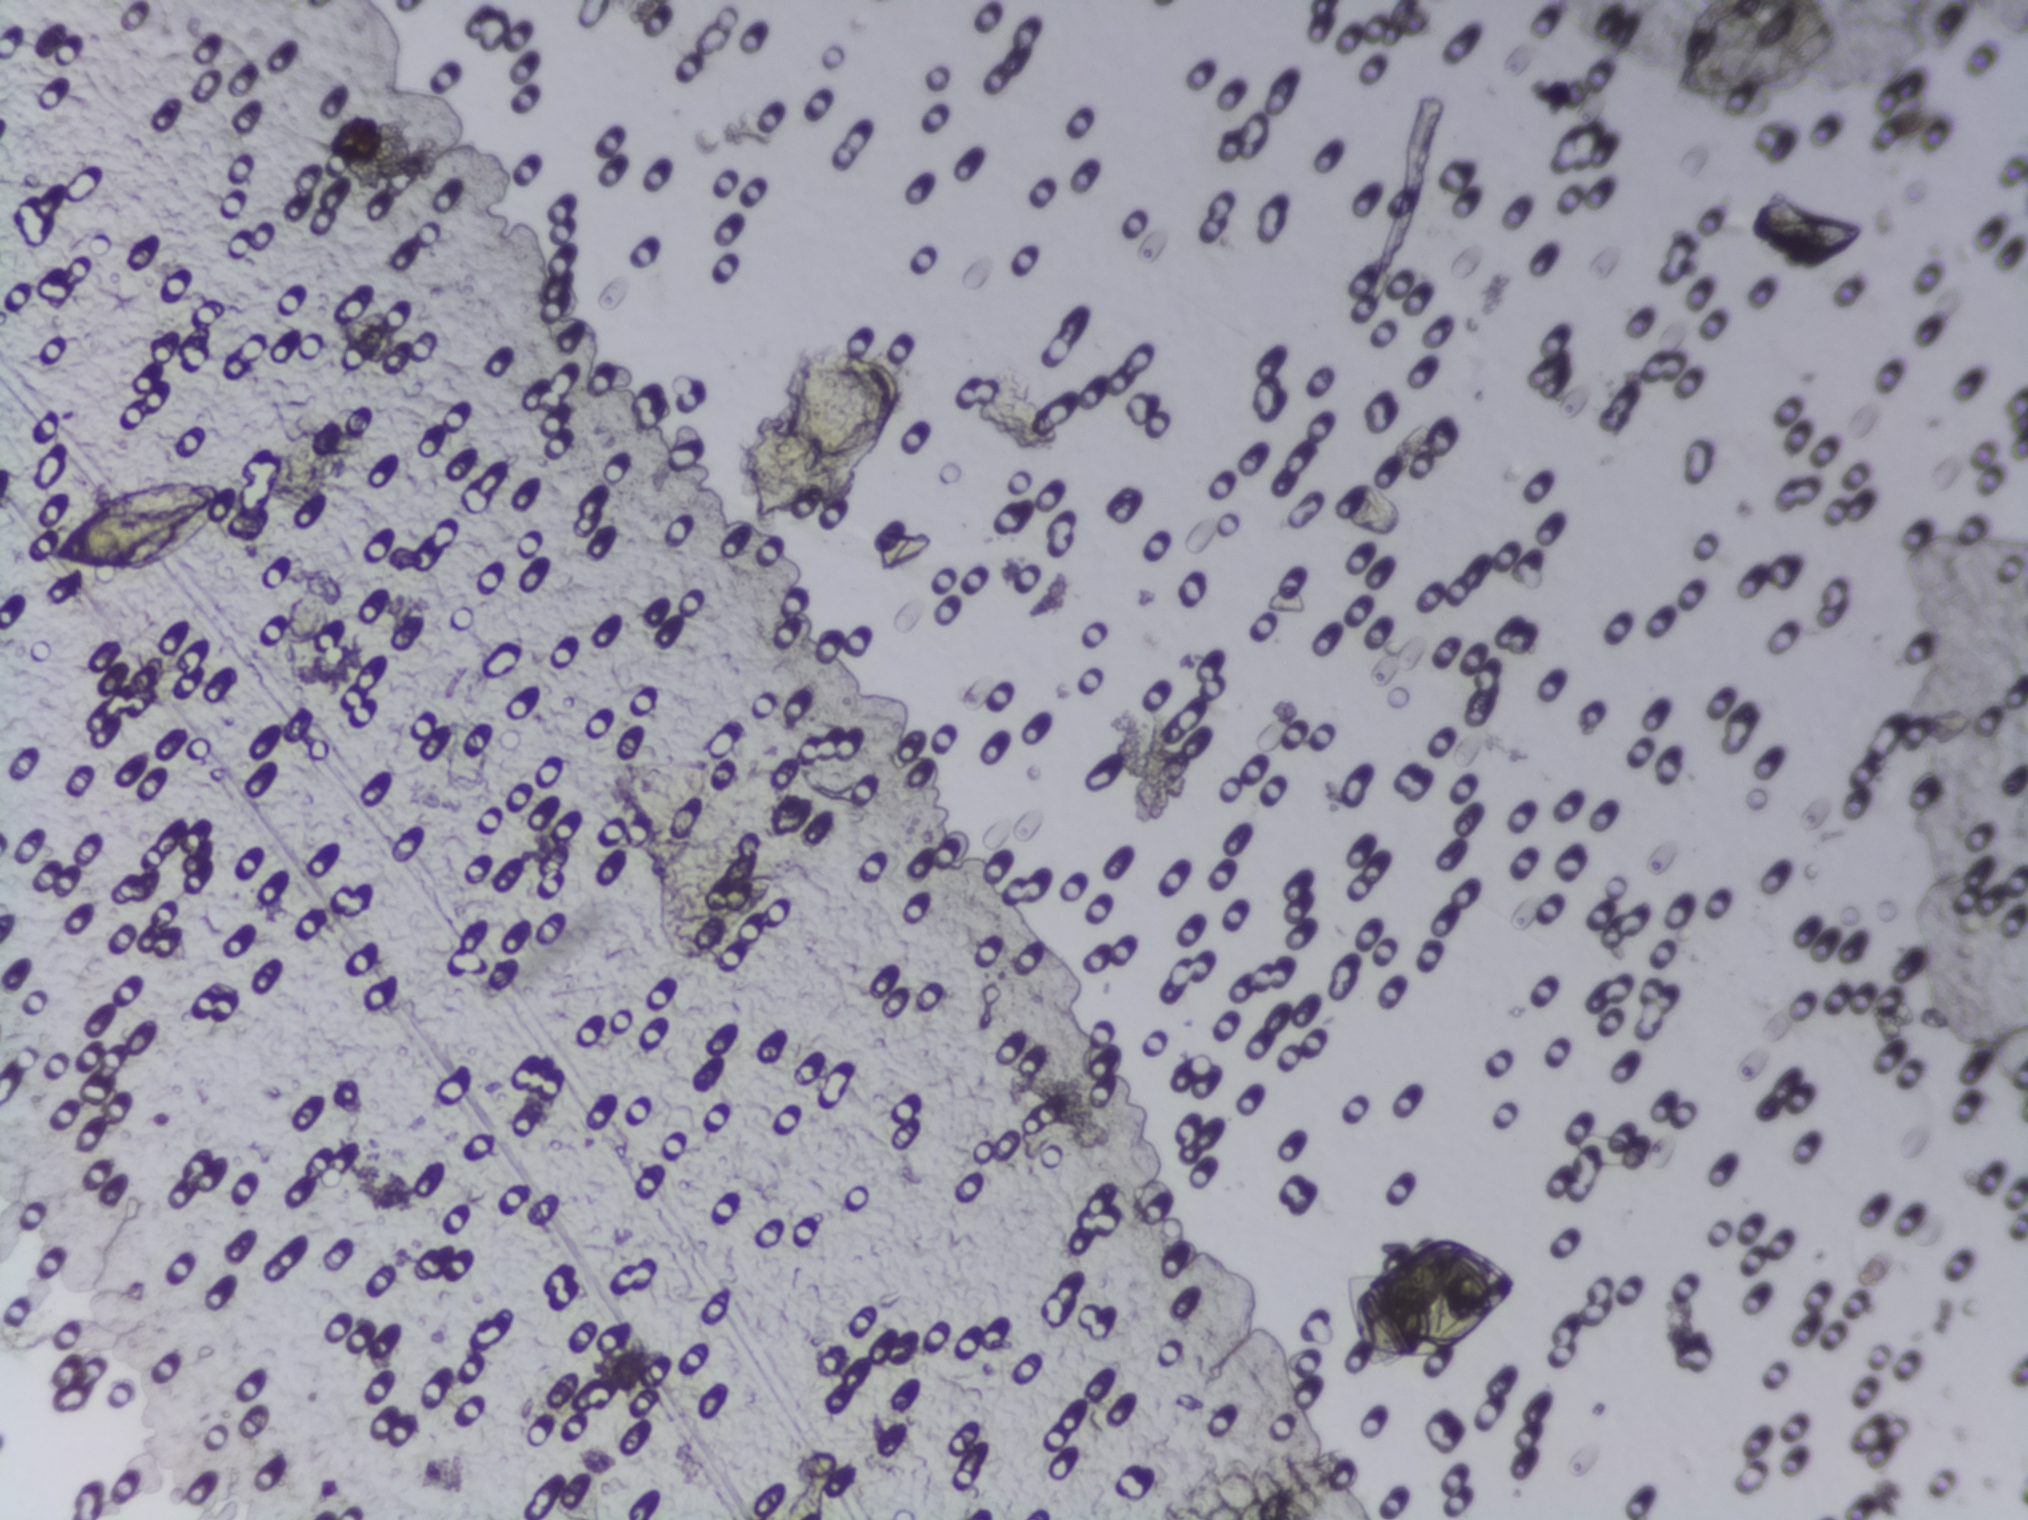
Urine filter membrane photographed through a 4× microscope objective. The image covers about 1.5 × 1.1 mm of the membrane.
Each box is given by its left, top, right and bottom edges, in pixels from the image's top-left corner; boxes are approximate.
Outlined Schistosoma egg areas:
1. (left=37, top=469, right=240, bottom=578)
A single outlined area may contain several eggs.